Microscope photograph (4× objective) of a membrane that a urine sample was filtered through. The image covers about 1.5 × 1.1 mm of the membrane.
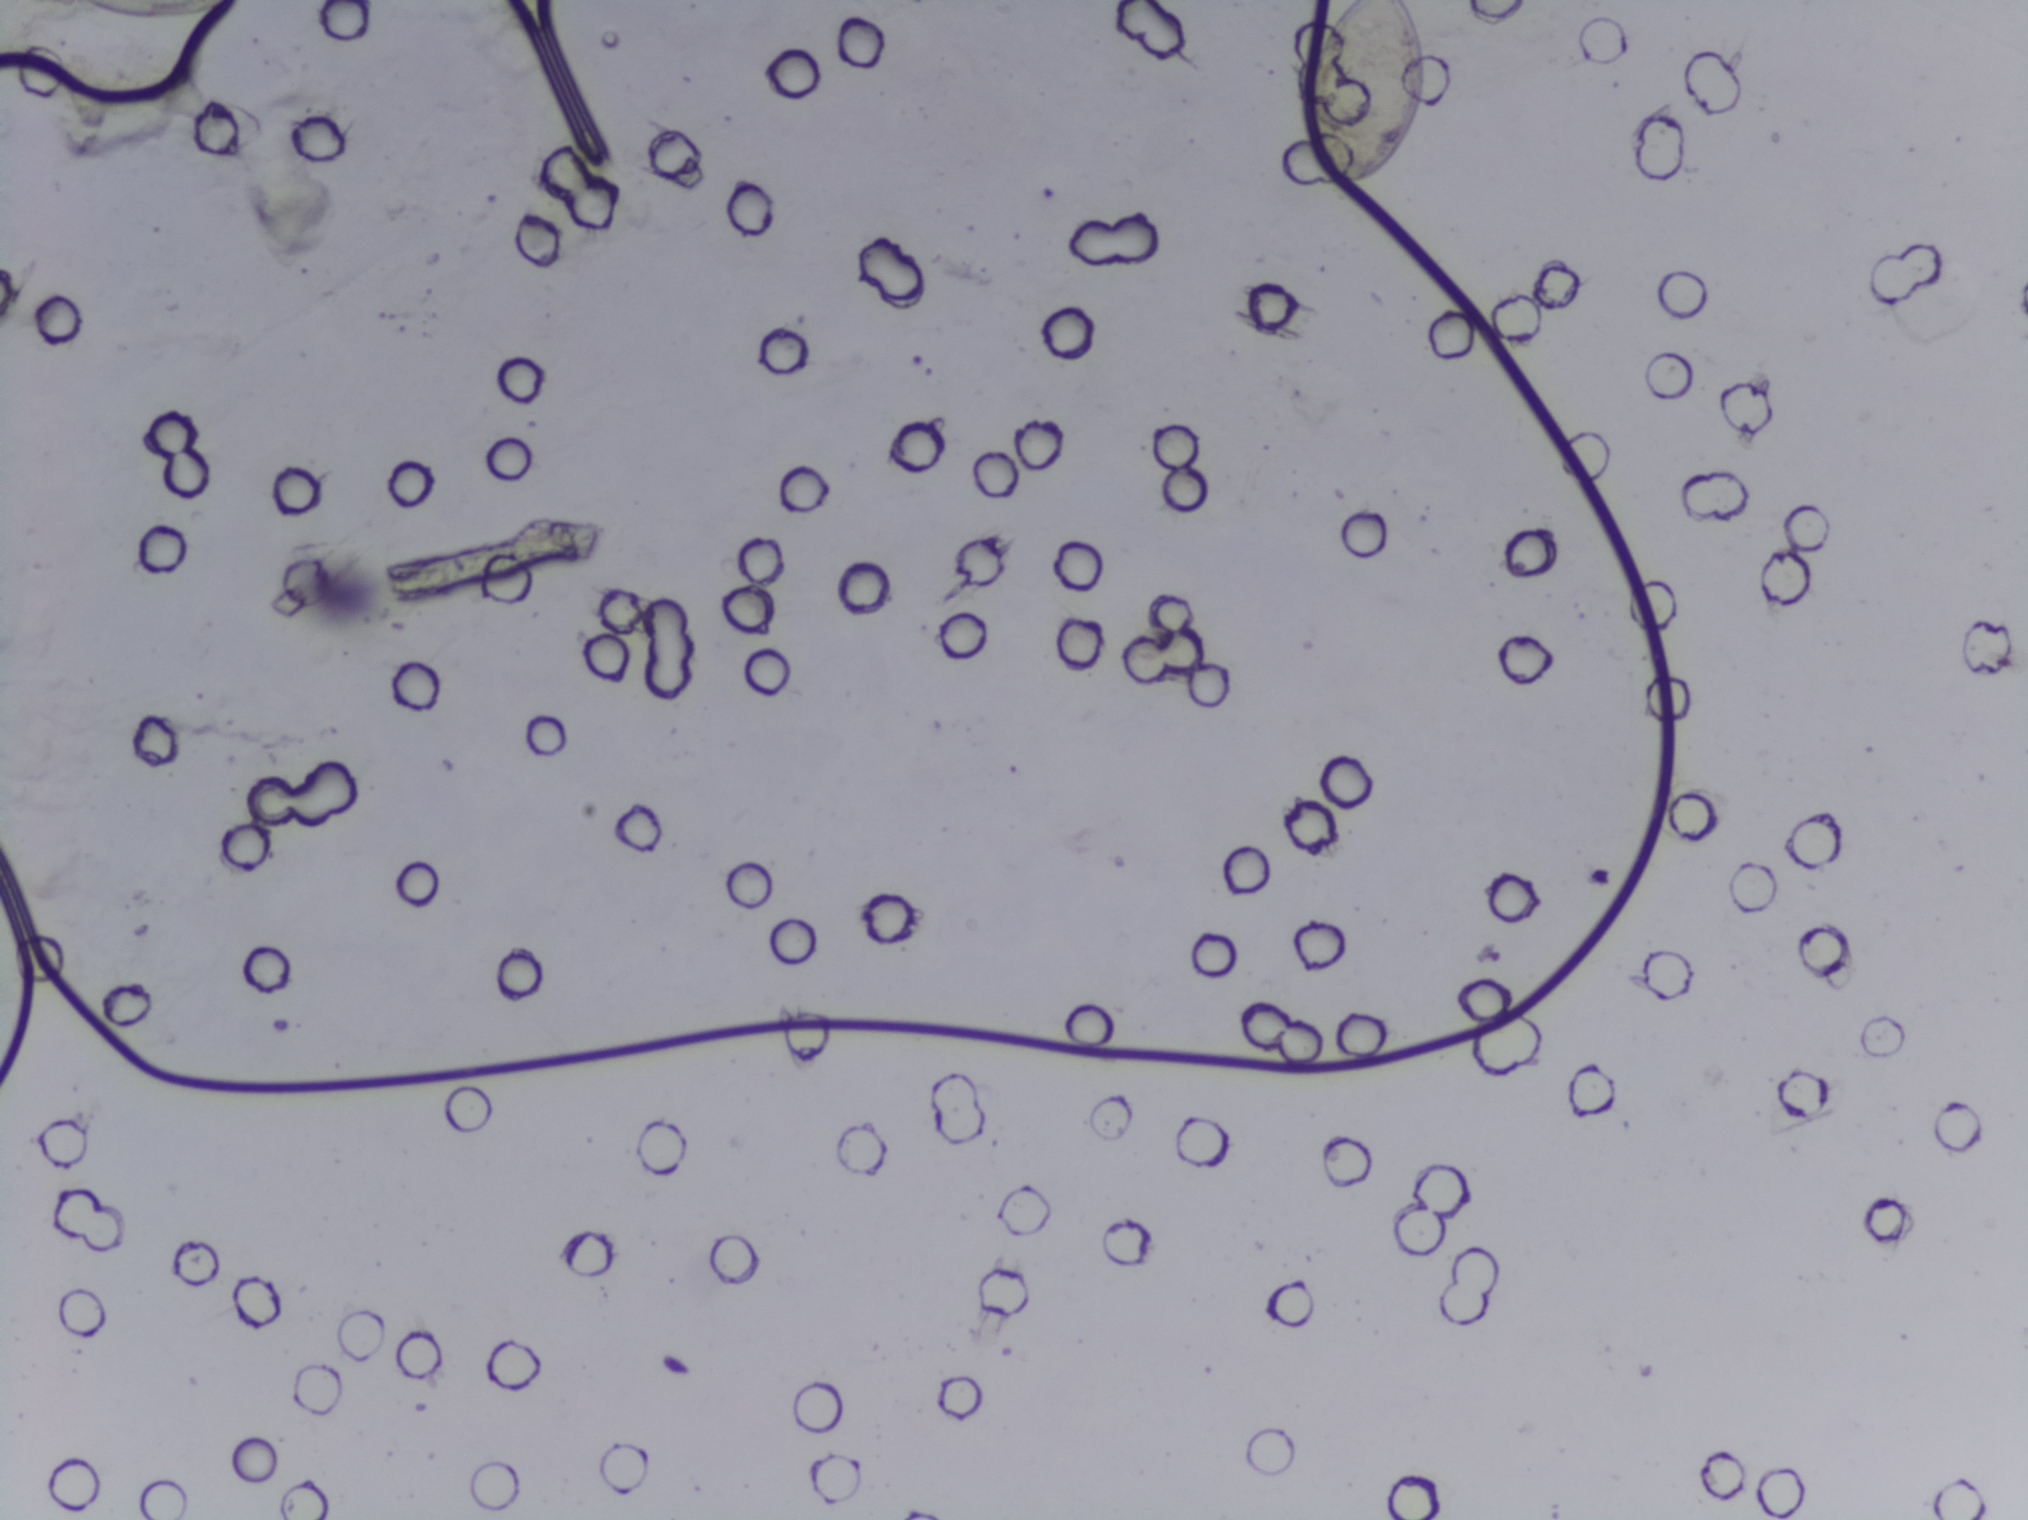
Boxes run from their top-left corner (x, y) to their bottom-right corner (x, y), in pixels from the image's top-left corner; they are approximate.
Schistosoma eggs, outlined areas: (1311, 0) to (1427, 189) (reaching the top edge of the frame). Eggs that touch can end up inside the same outlined area. A marked egg may occasionally be S. mansoni rather than S. haematobium.